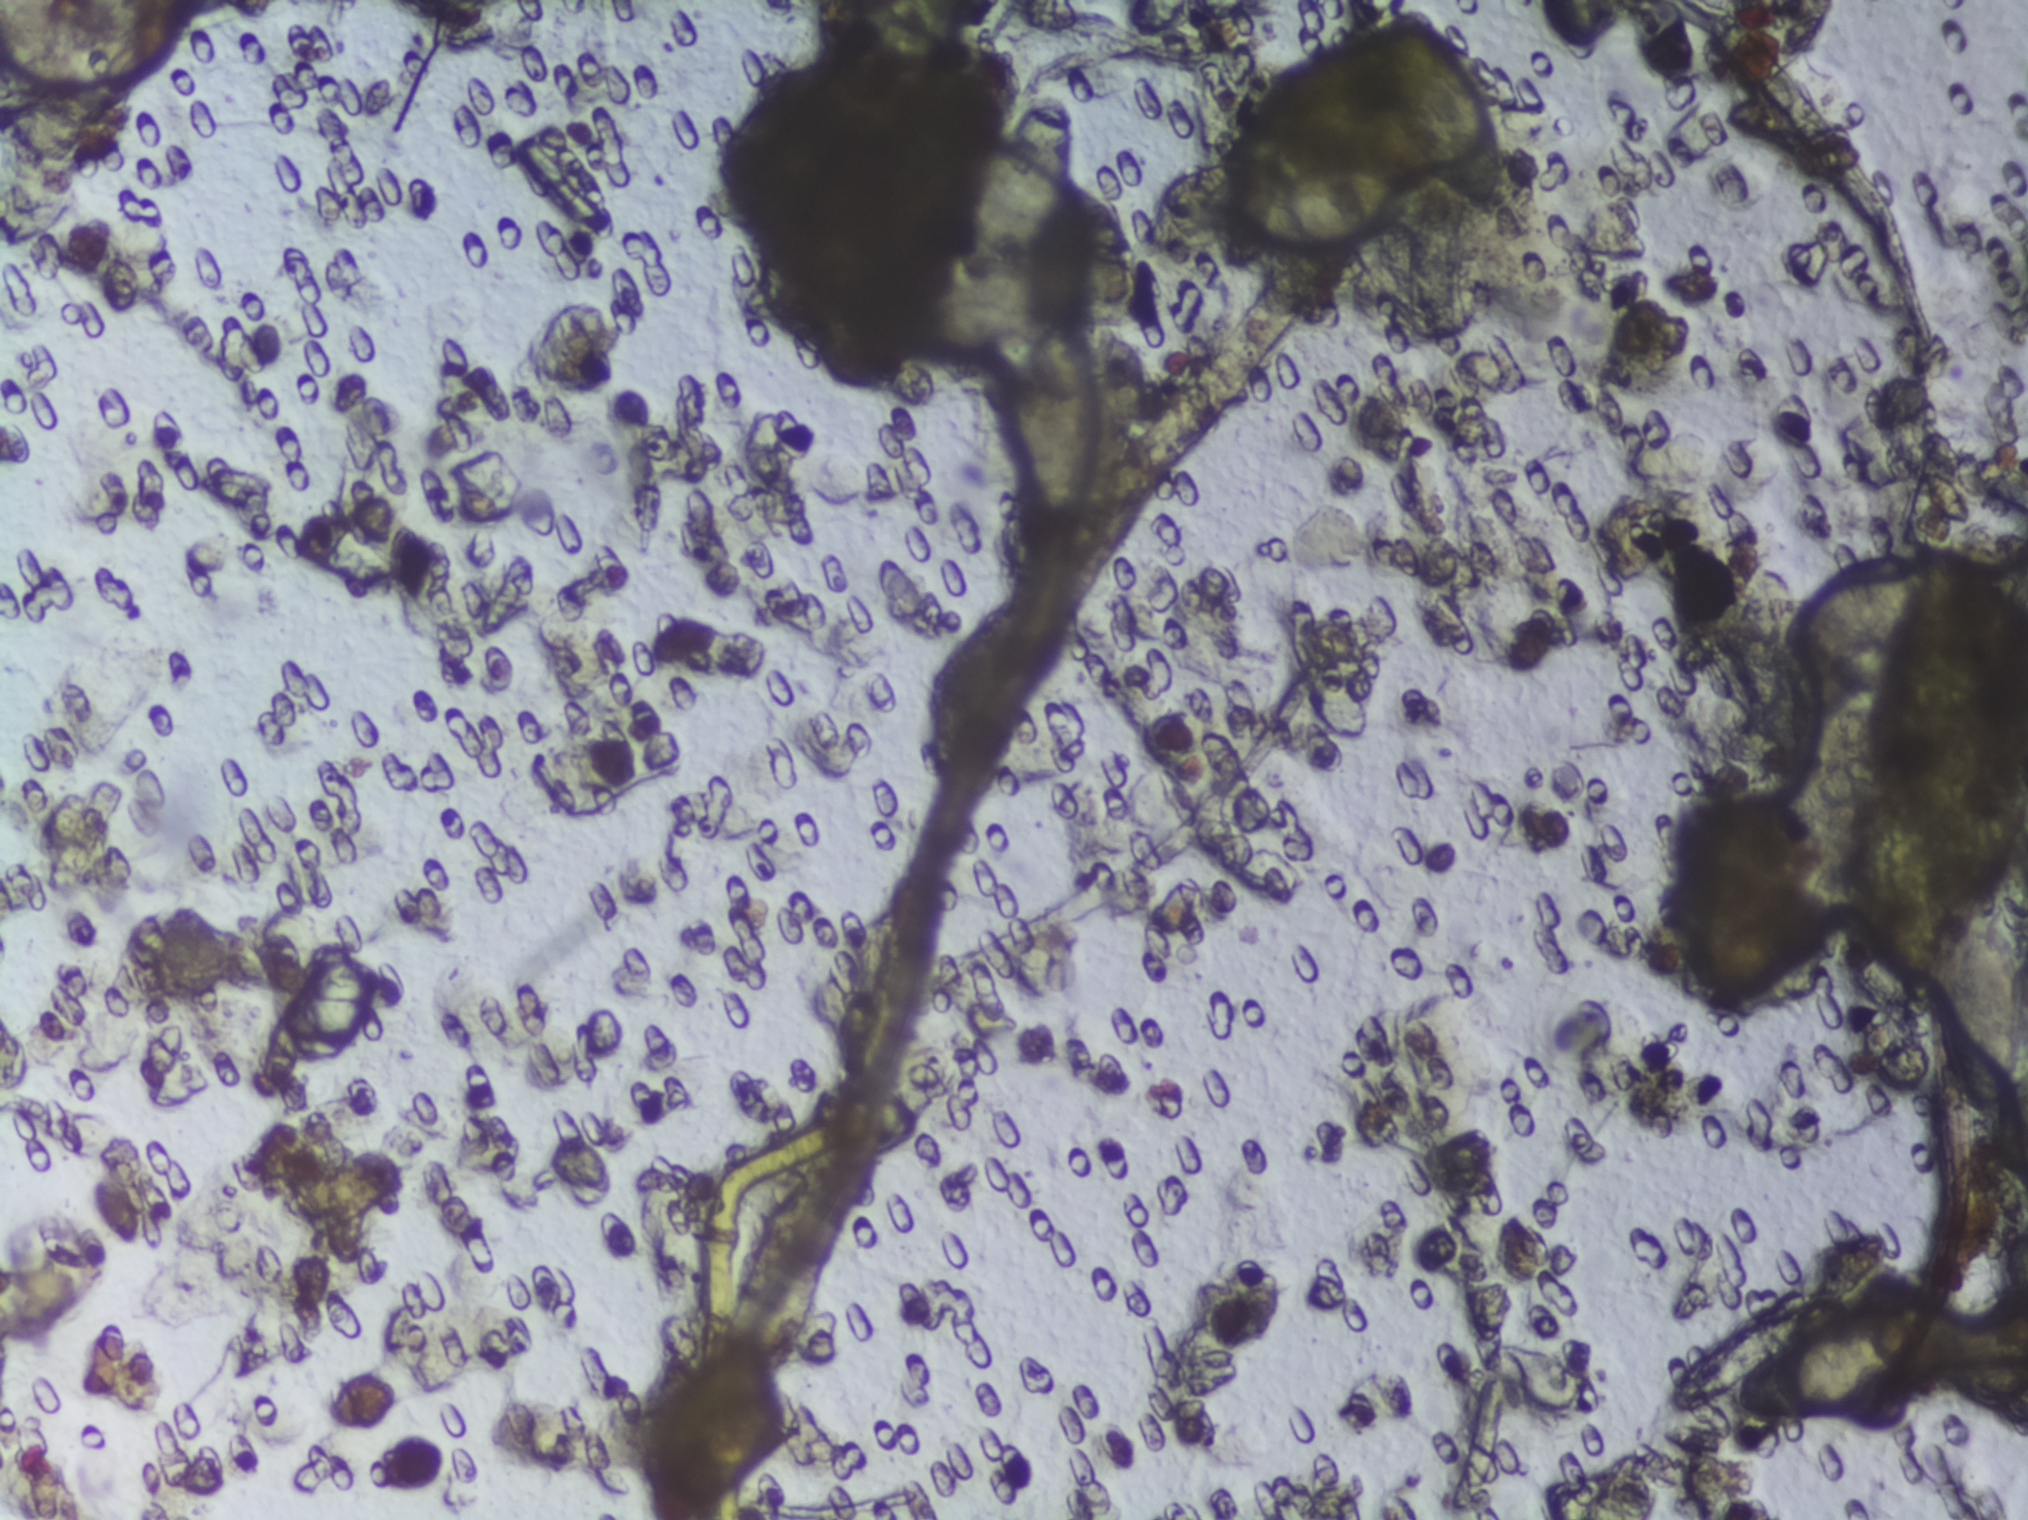
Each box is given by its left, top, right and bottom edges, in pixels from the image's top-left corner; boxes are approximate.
Findings: seven areas outlined as Schistosoma eggs. Locations, left to right: (left=985, top=100, right=1141, bottom=260); (left=1009, top=322, right=1093, bottom=513); (left=1233, top=168, right=1416, bottom=253); (left=1380, top=12, right=1502, bottom=218); (left=1730, top=1306, right=1958, bottom=1425); (left=1779, top=551, right=1965, bottom=660); (left=1939, top=911, right=2025, bottom=1109). Marked pixels, not the boxes around them: about 3.3% of the image. A single outlined area may contain several eggs.
Microscope photograph (4× objective) of a membrane that a urine sample was filtered through.